Urine filter membrane photographed through a 4× microscope objective. The image covers about 1.5 × 1.1 mm of the membrane.
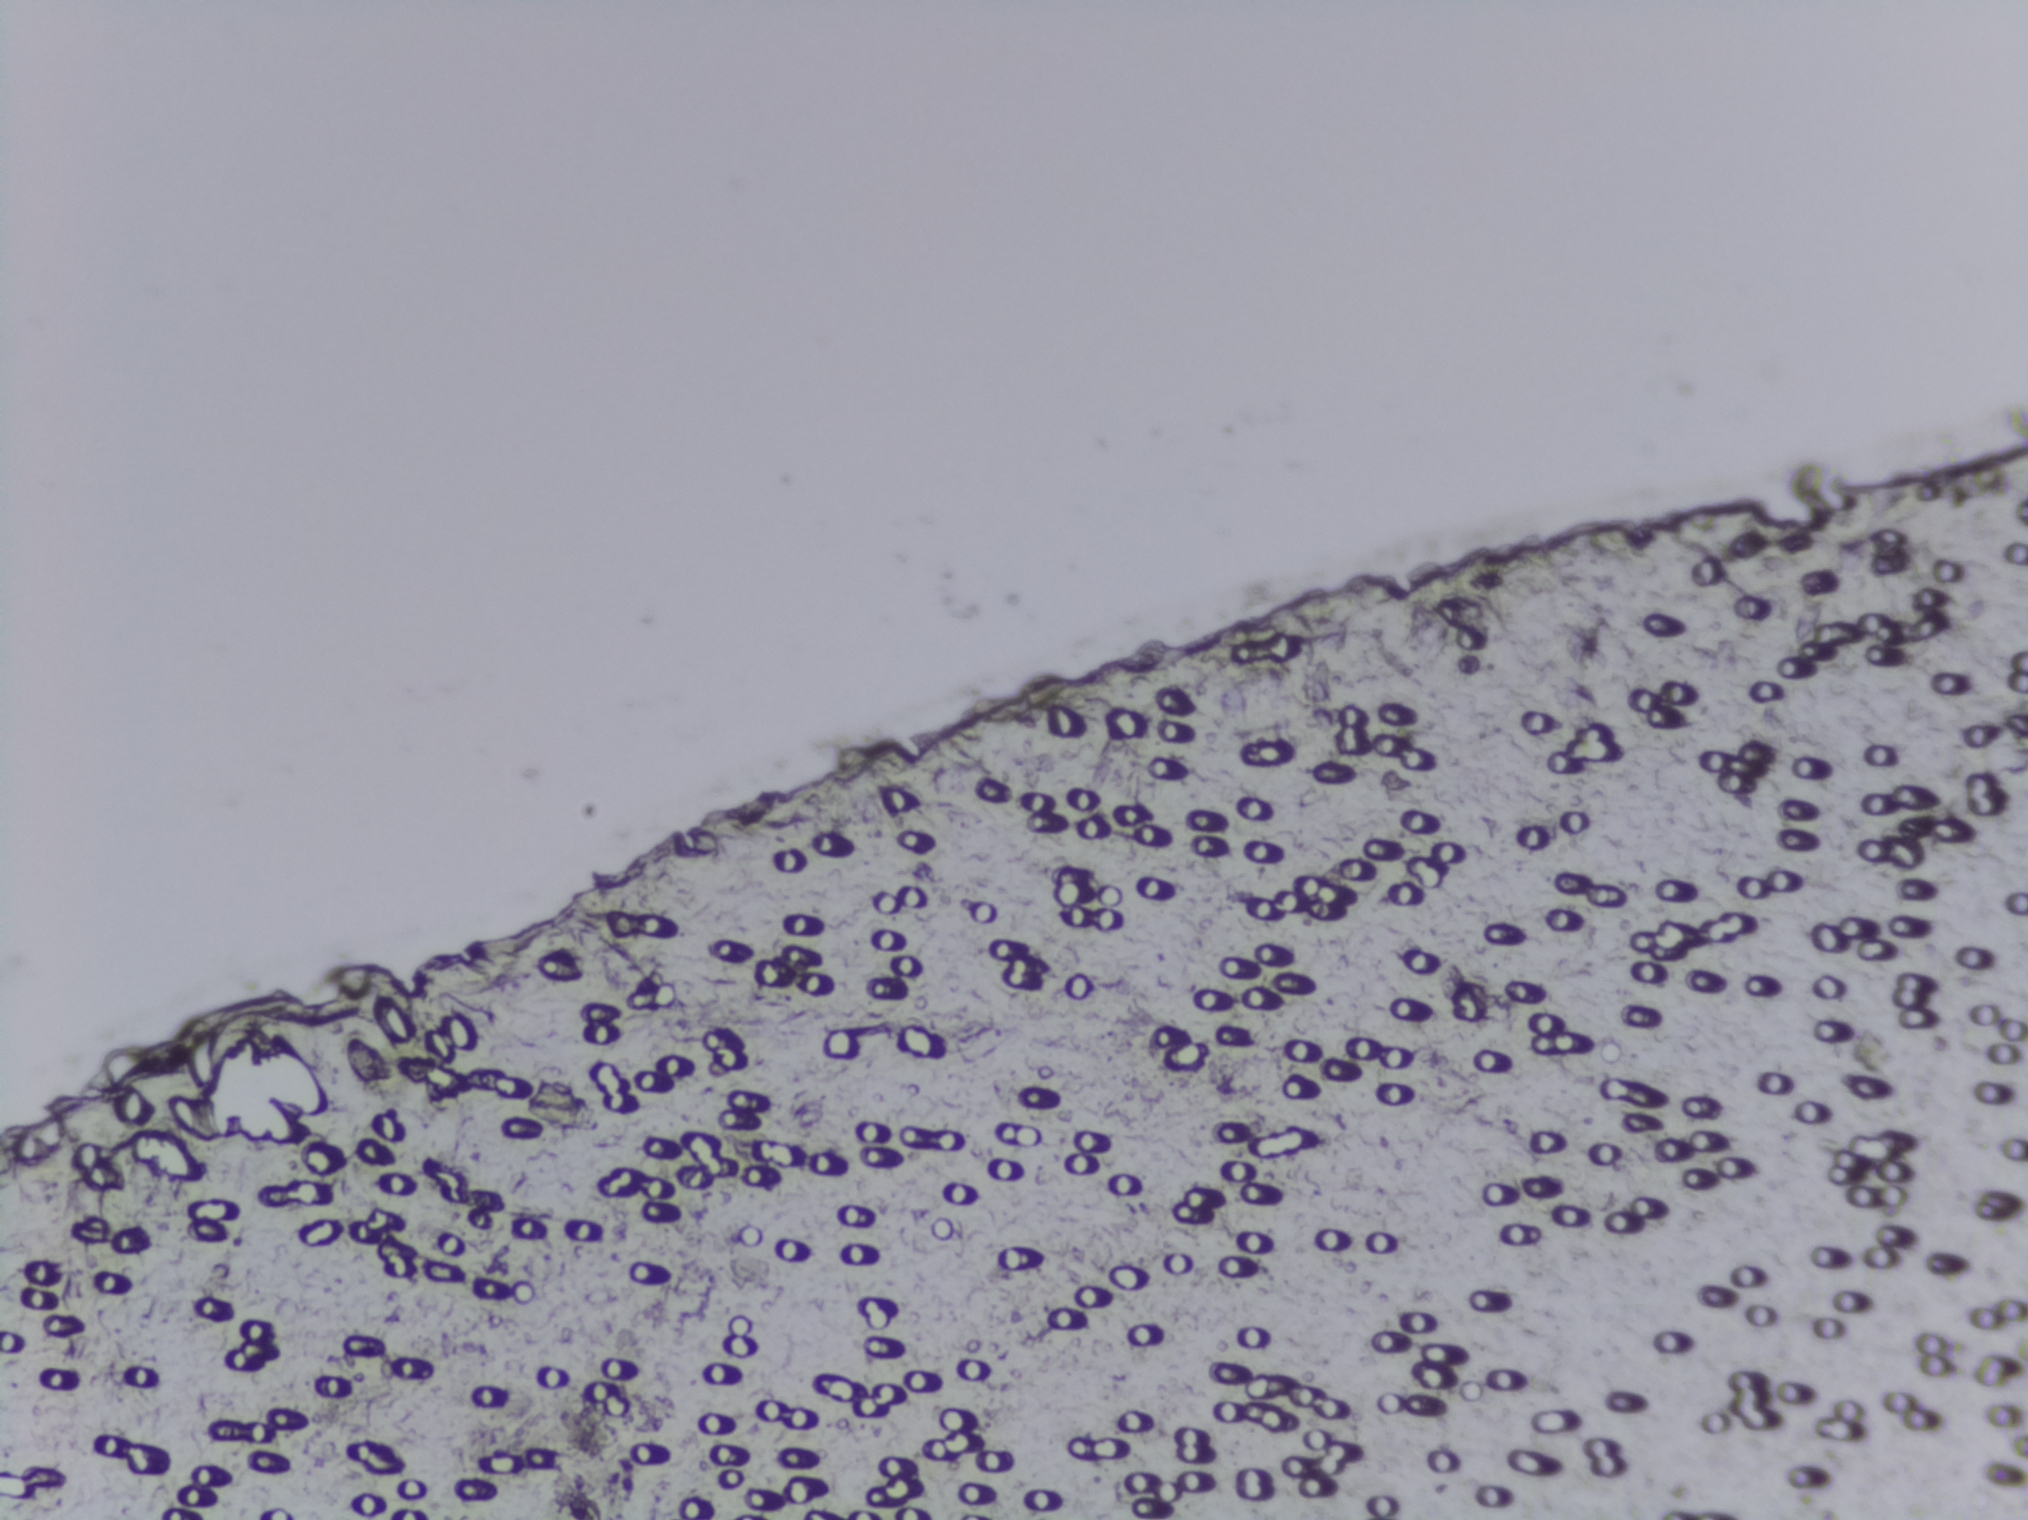
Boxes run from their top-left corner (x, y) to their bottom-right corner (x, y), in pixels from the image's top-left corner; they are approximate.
No Schistosoma egg is outlined in this image's expert annotation.